One field of view of a urine filter membrane, 4× objective, 2028 × 1520 pixels.
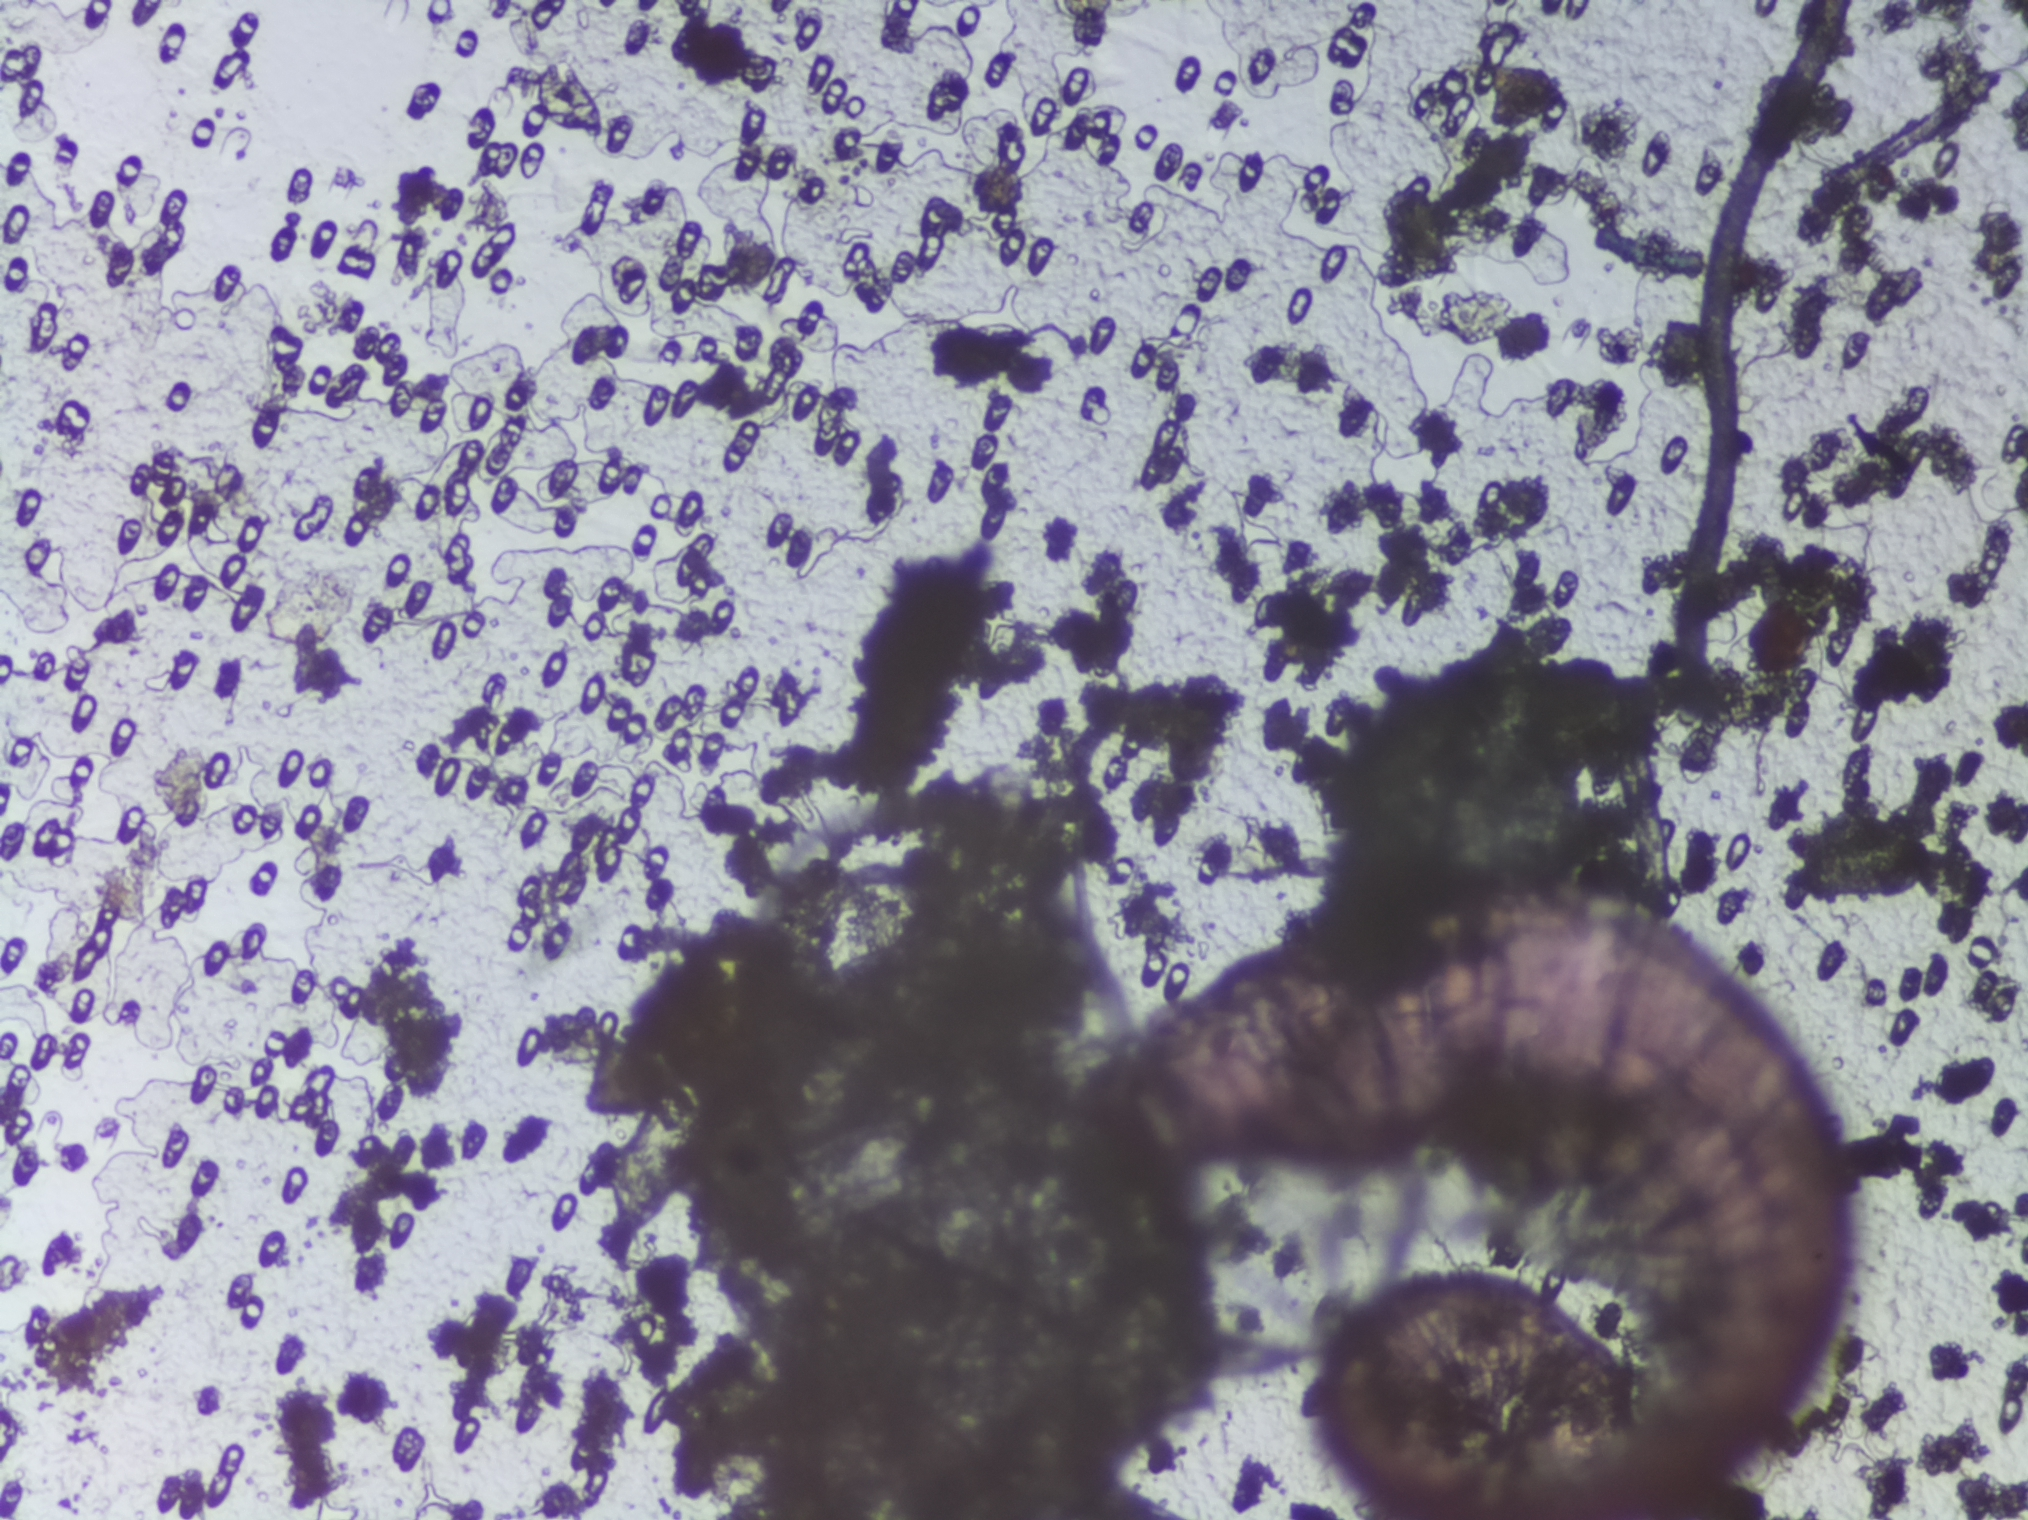
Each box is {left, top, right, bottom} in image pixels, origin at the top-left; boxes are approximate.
The expert annotation outlines no Schistosoma egg in this image.